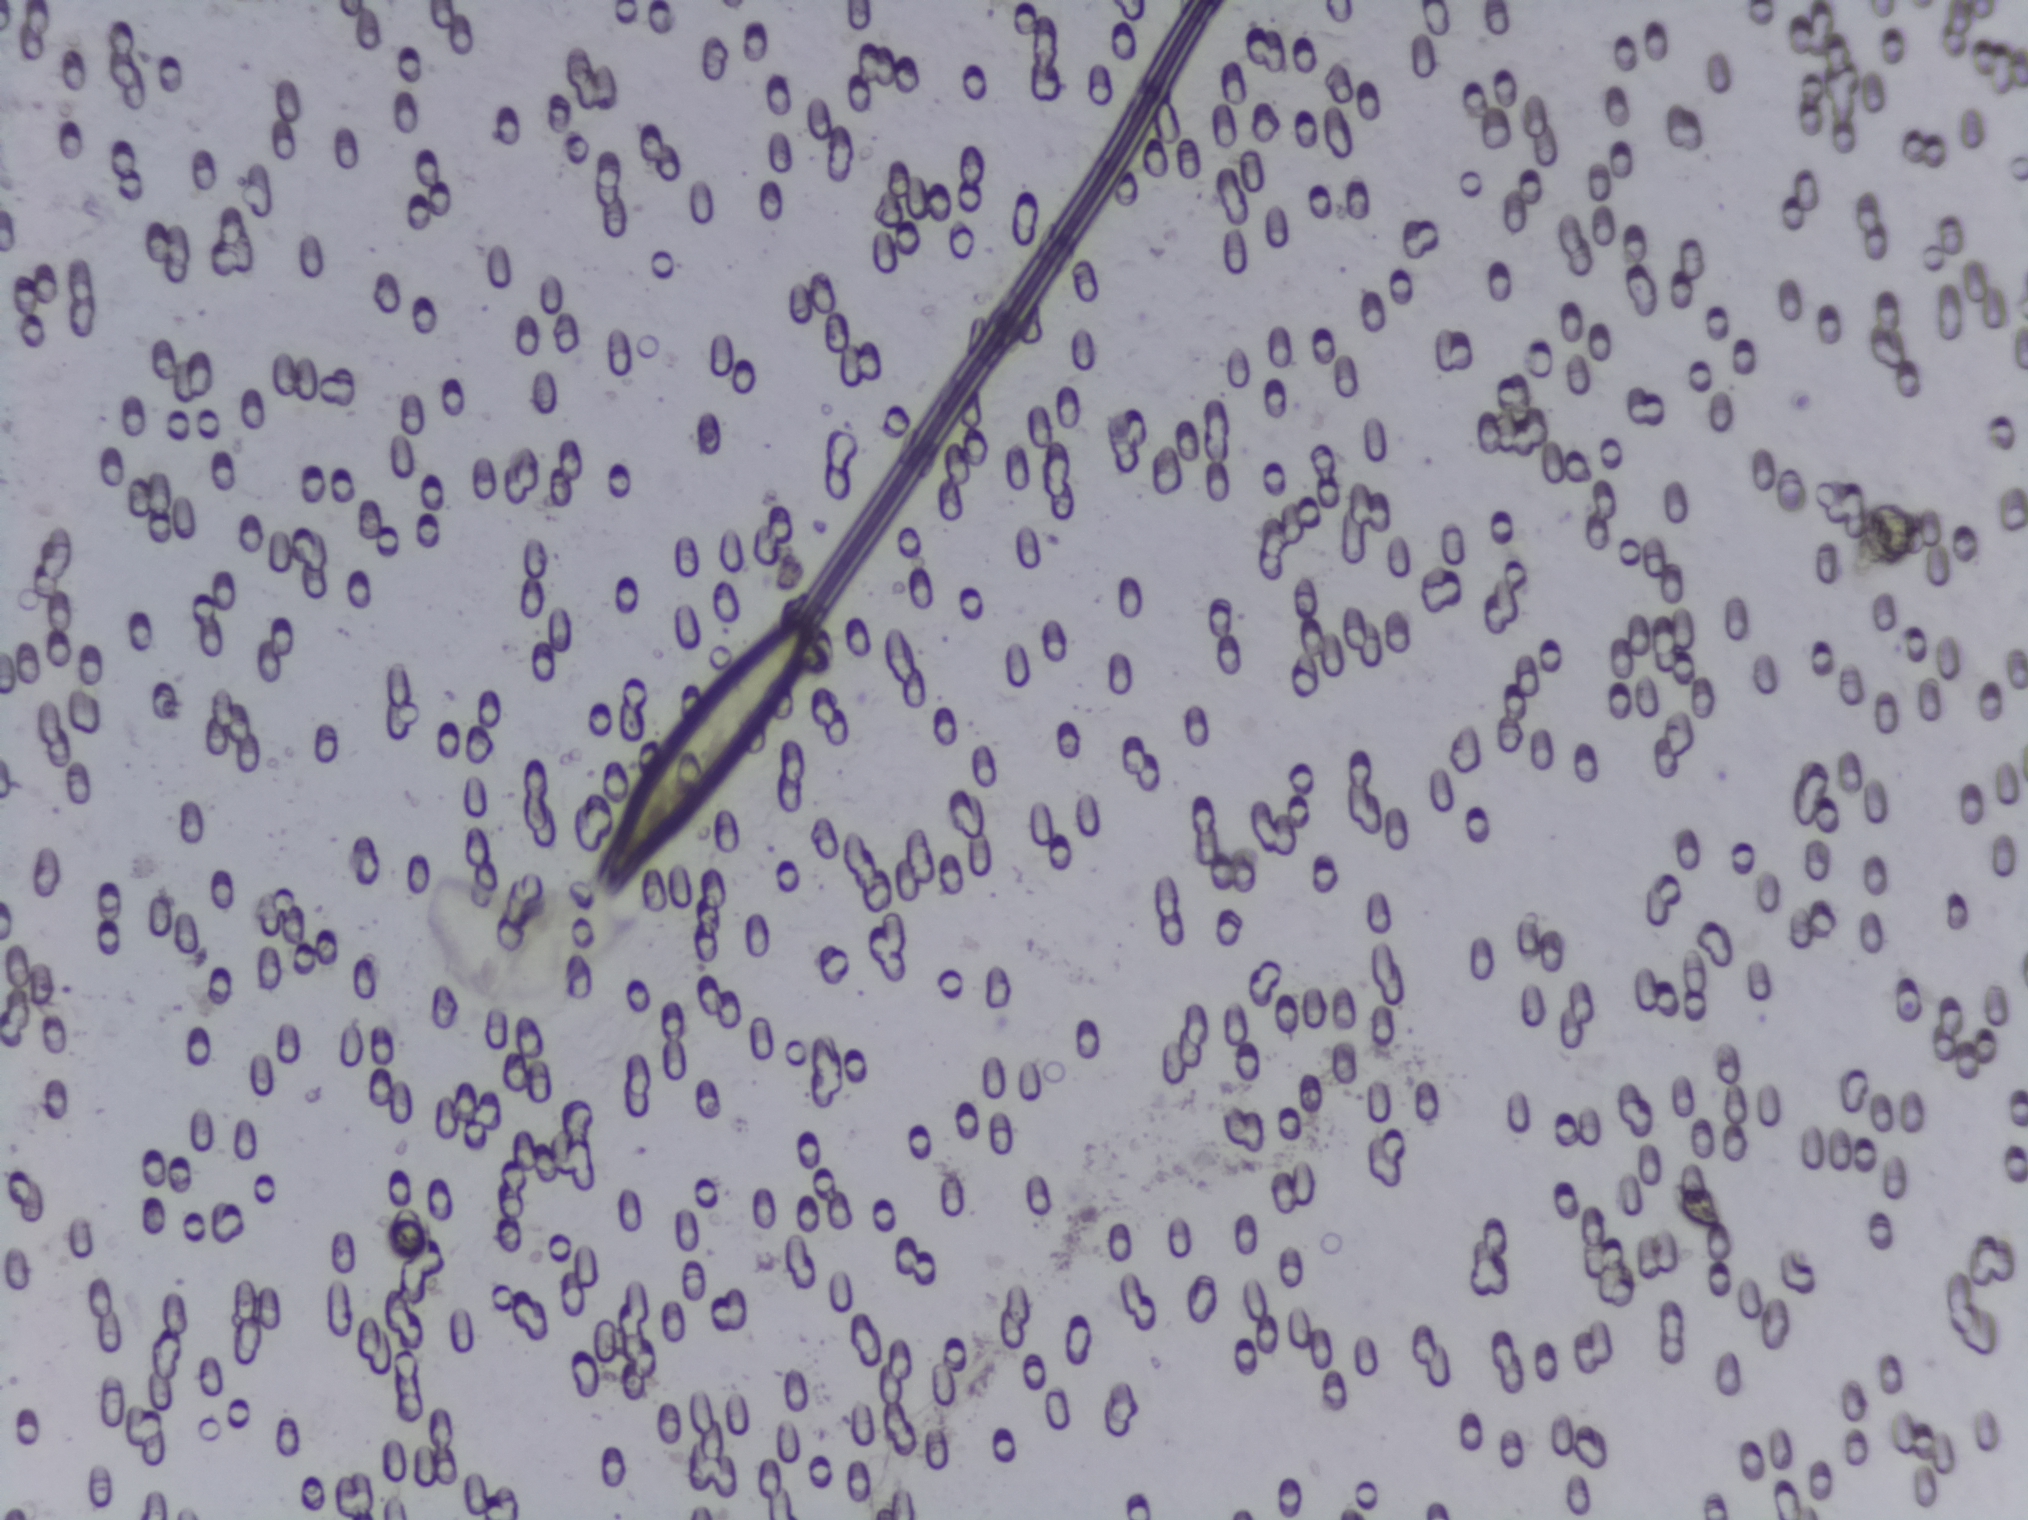
Urine filtration membrane under a 4× objective, photographed by an automated digital microscope. The field of view is about 1.5 mm × 1.1 mm.
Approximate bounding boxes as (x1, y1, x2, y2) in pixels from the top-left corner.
The expert annotation marks no Schistosoma egg in this field of view.